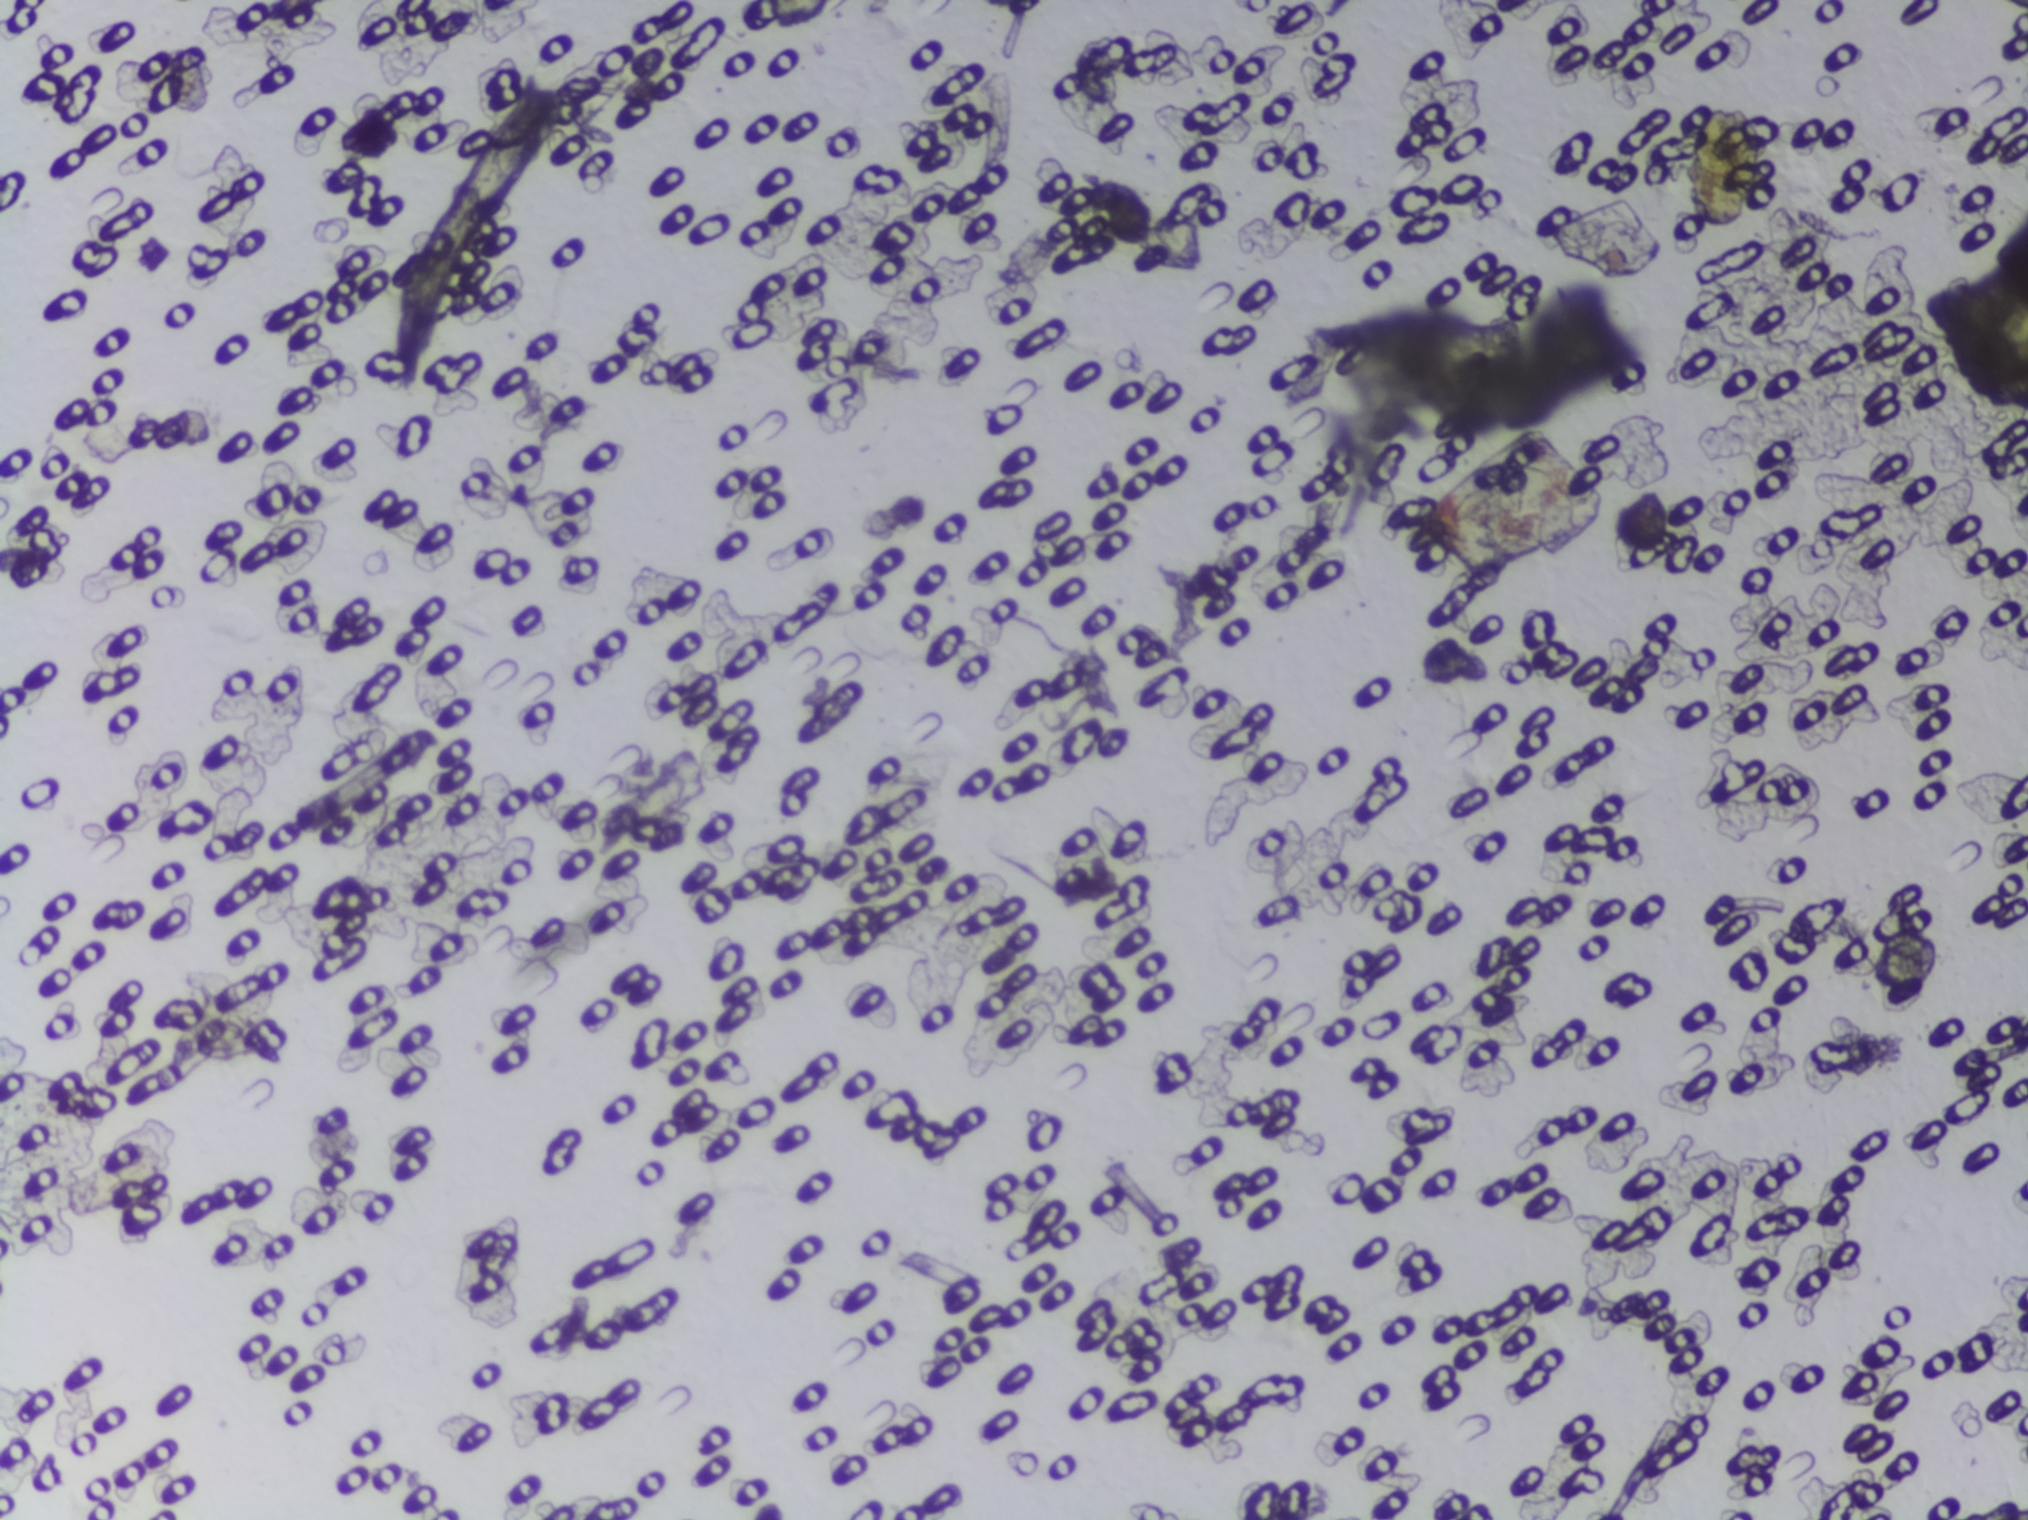
One field of view of a urine filter membrane, 4× objective, 2028 × 1520 pixels.
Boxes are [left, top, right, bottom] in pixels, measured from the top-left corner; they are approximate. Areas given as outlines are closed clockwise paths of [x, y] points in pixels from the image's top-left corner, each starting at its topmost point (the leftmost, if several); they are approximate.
The expert annotation marks no Schistosoma egg in this field of view.